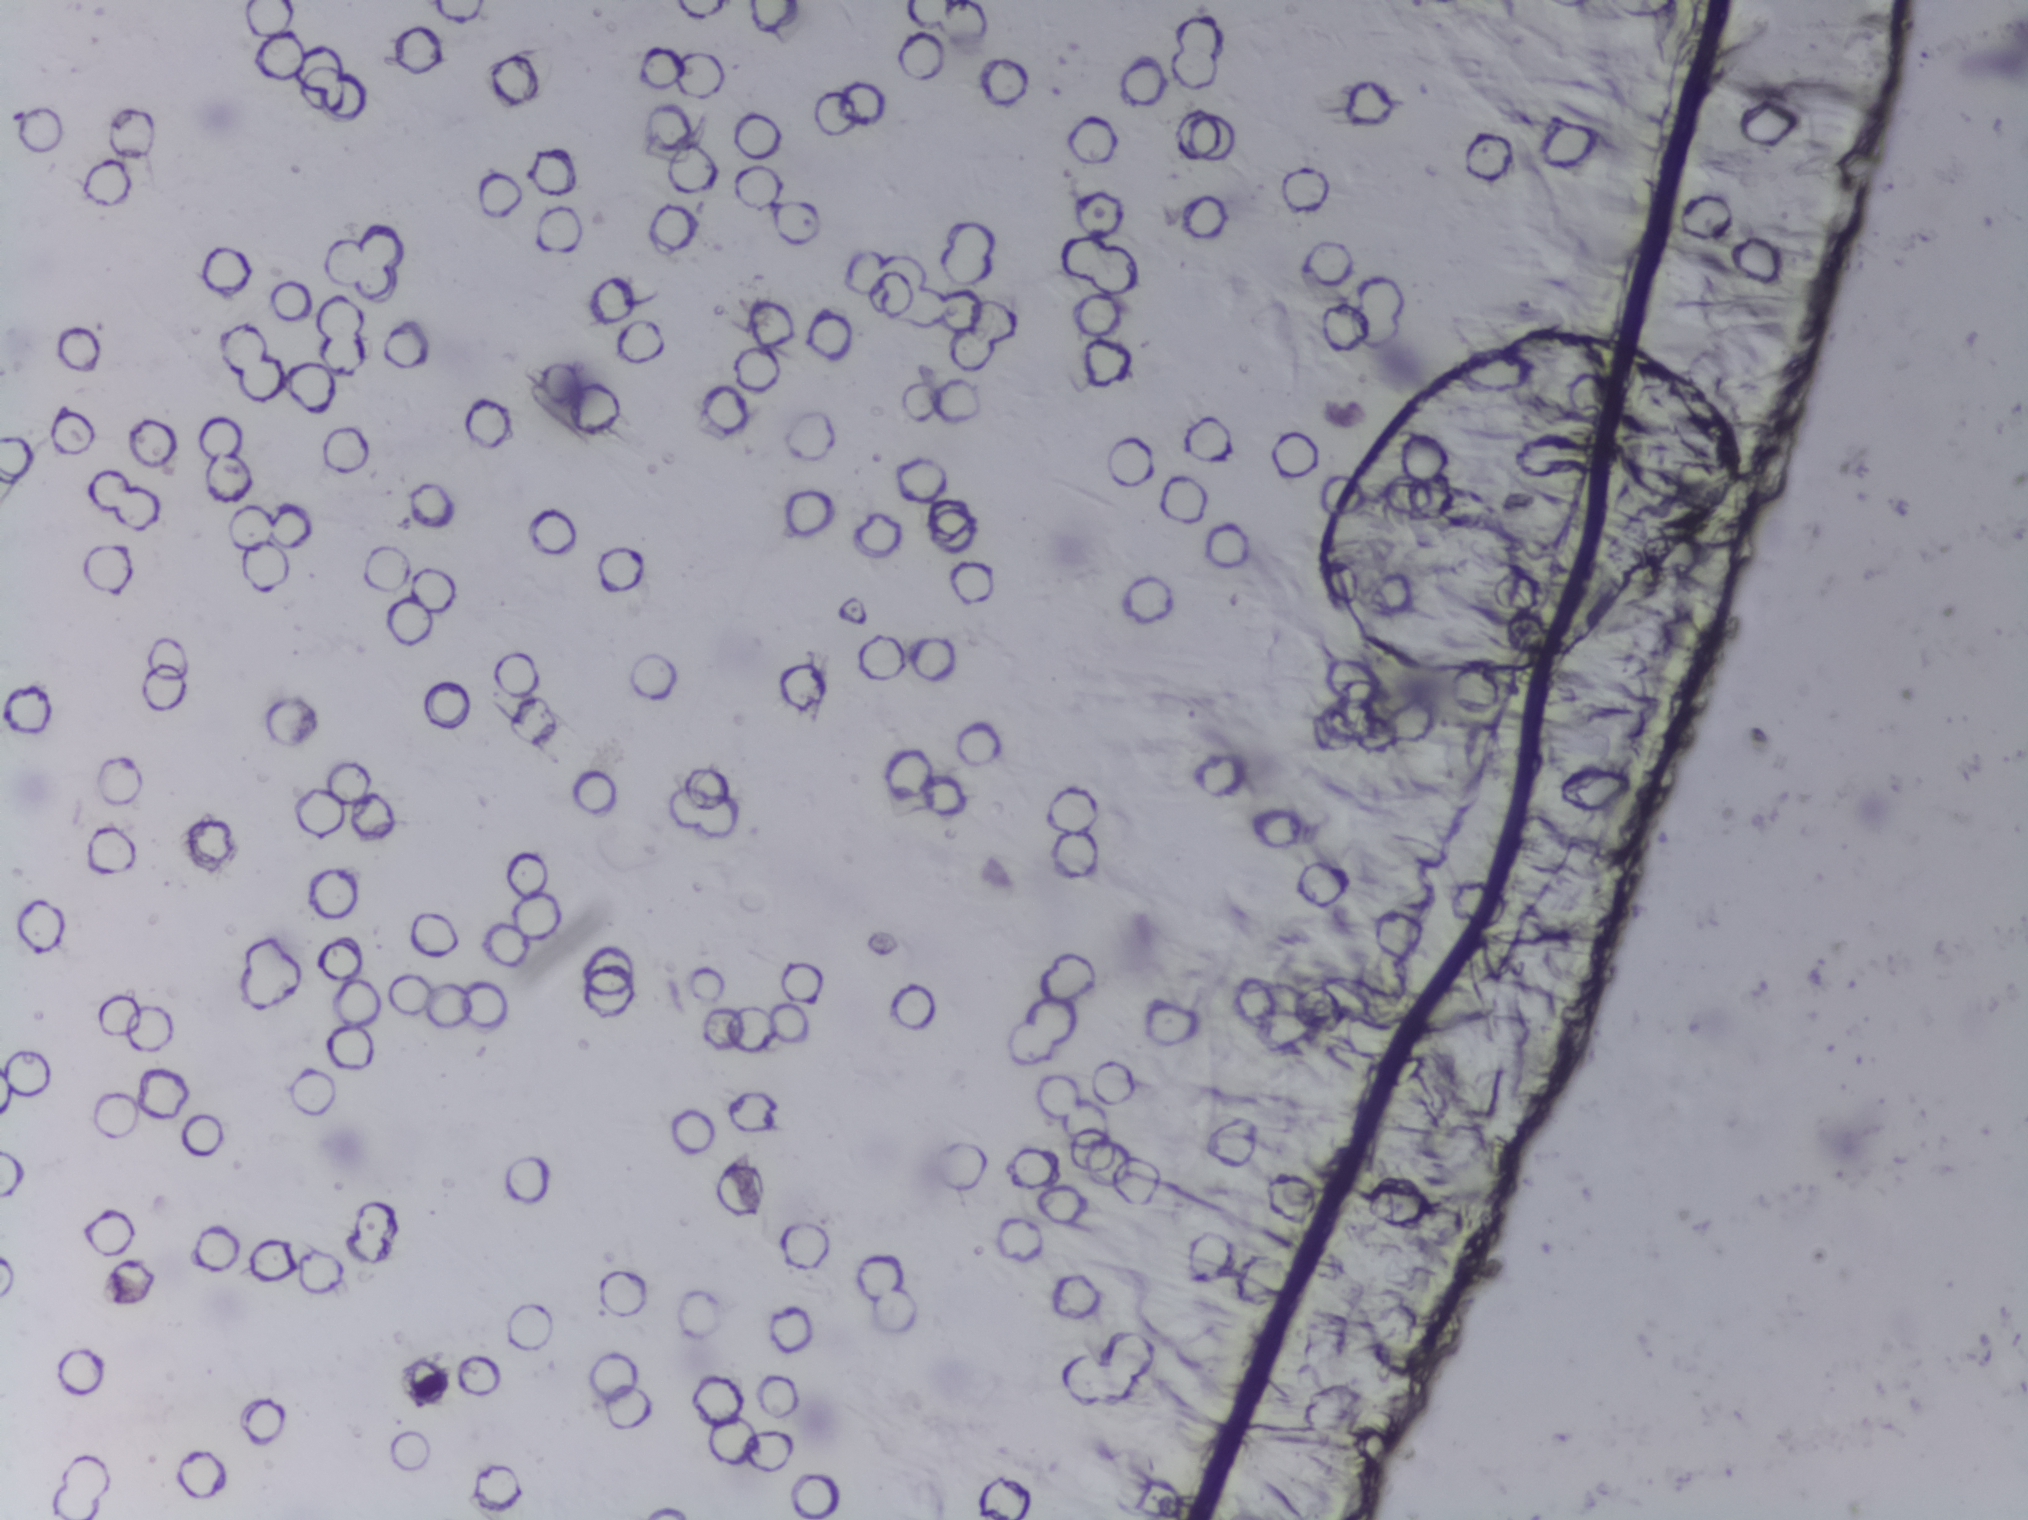
One field of view of a urine filter membrane, 4× objective, 2028 × 1520 pixels.
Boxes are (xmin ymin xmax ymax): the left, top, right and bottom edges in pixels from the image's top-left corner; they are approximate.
The expert annotation marks no Schistosoma egg in this field of view.